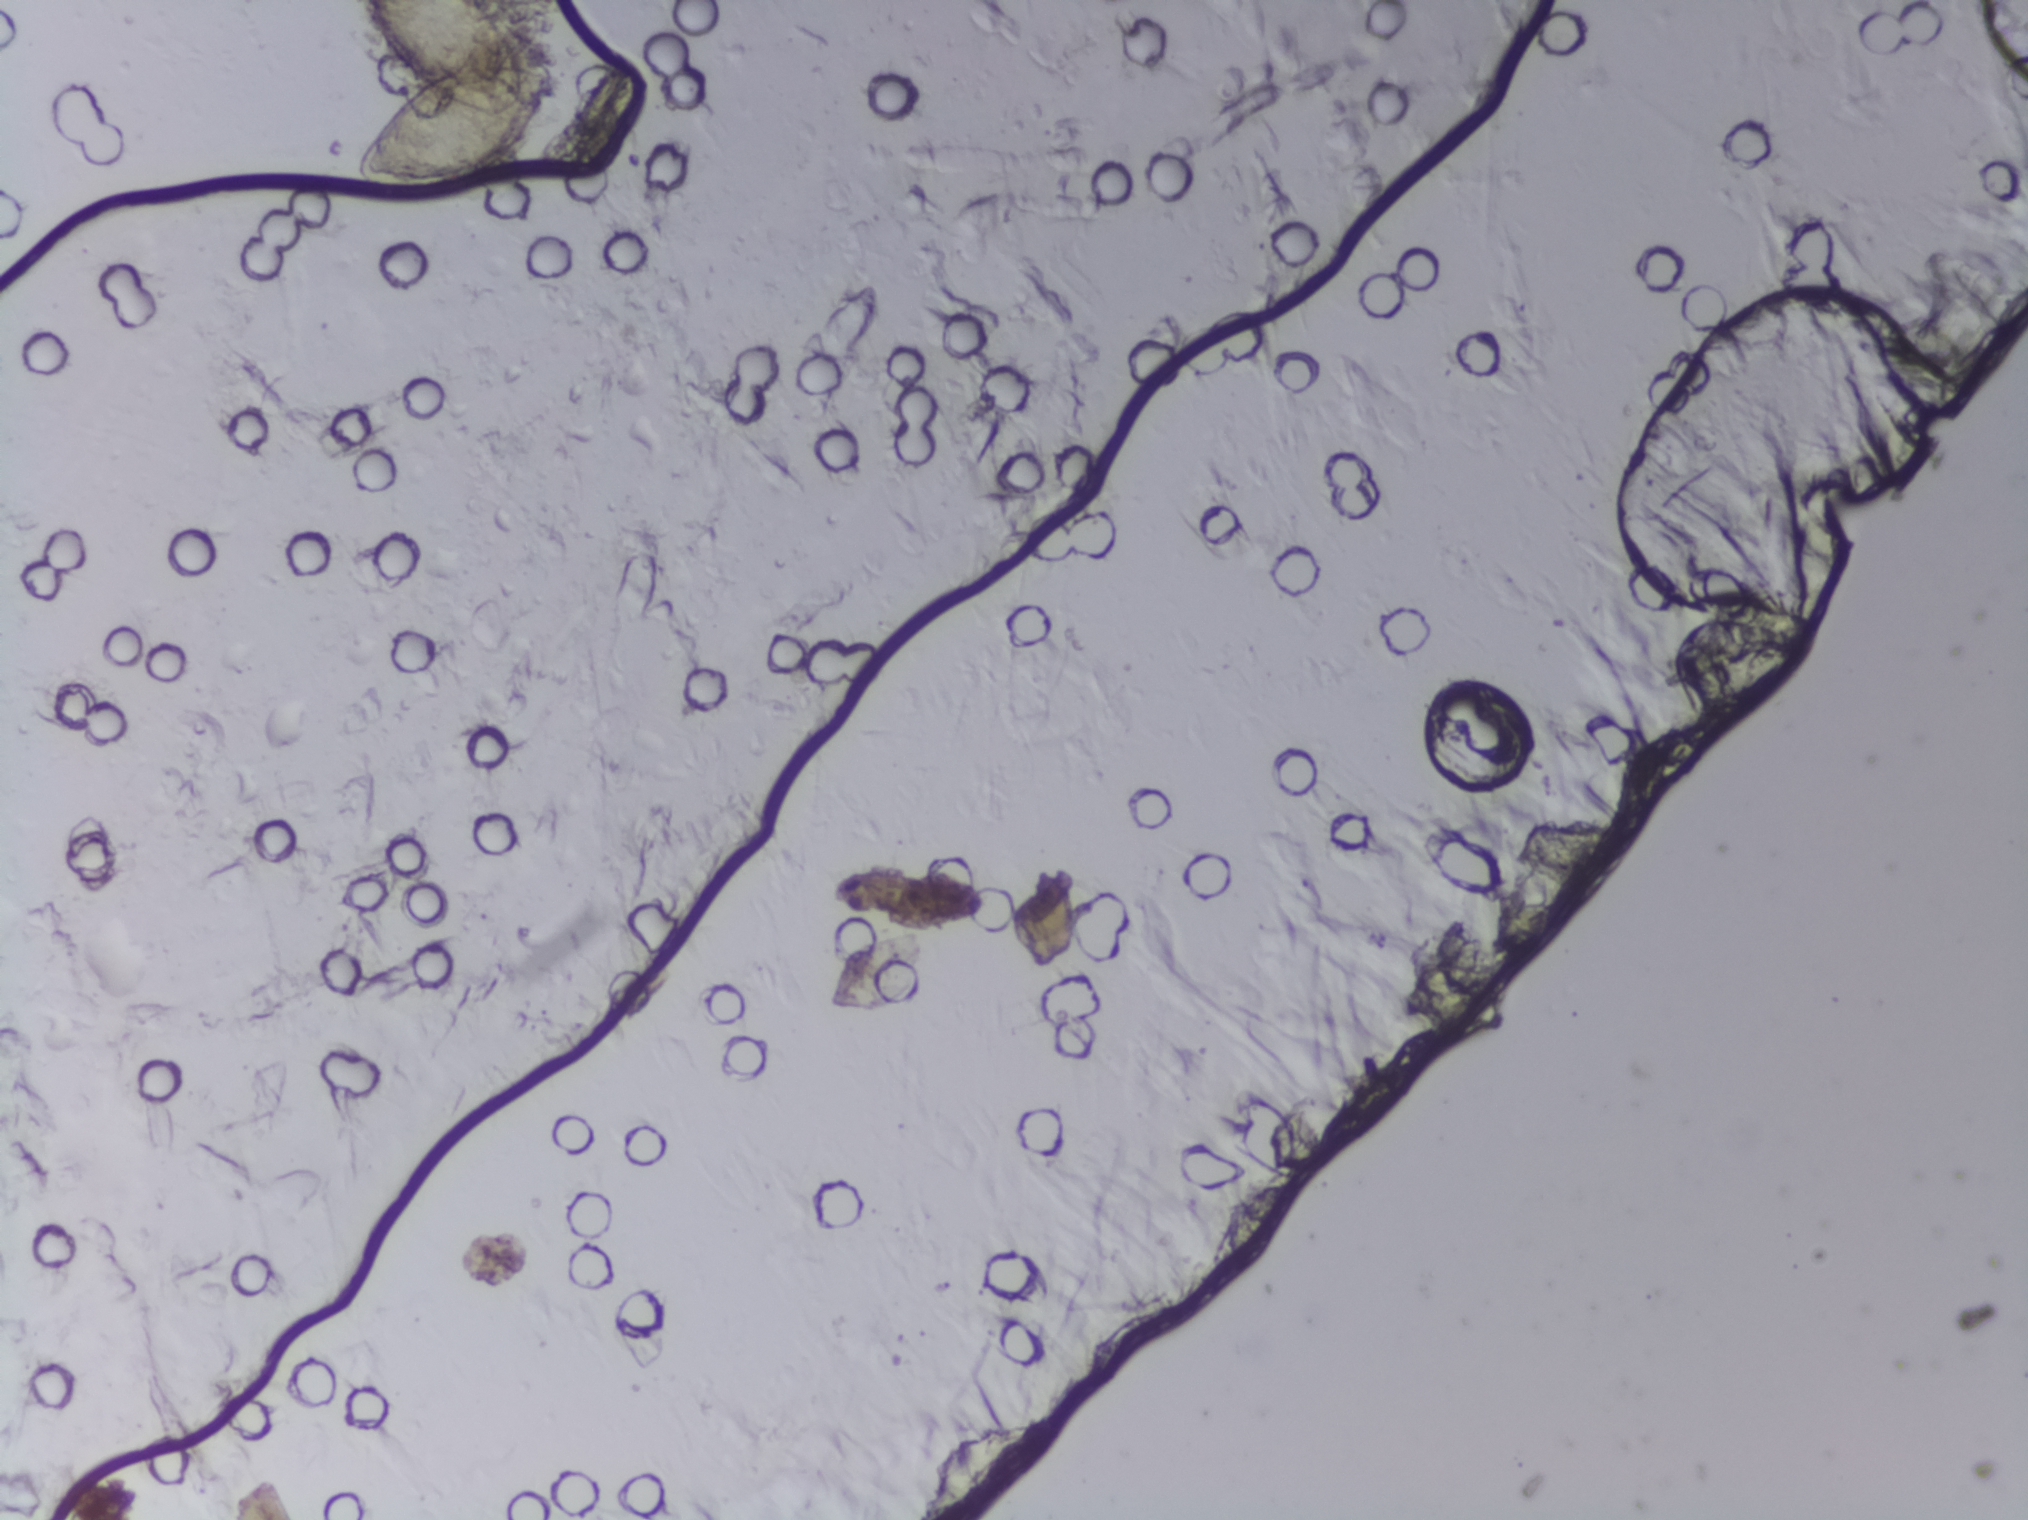
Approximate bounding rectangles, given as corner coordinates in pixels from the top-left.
One area of this image is outlined as Schistosoma eggs: (x1=351, y1=0, x2=553, y2=198) (reaching the top edge of the frame). About 0.9% of the image's pixels are marked (the marked pixels themselves, not the box around them). An outlined area can hold more than one egg.
Photograph from an automated digital microscope: urine filter membrane, 4× objective. The field of view is about 1.5 mm × 1.1 mm.